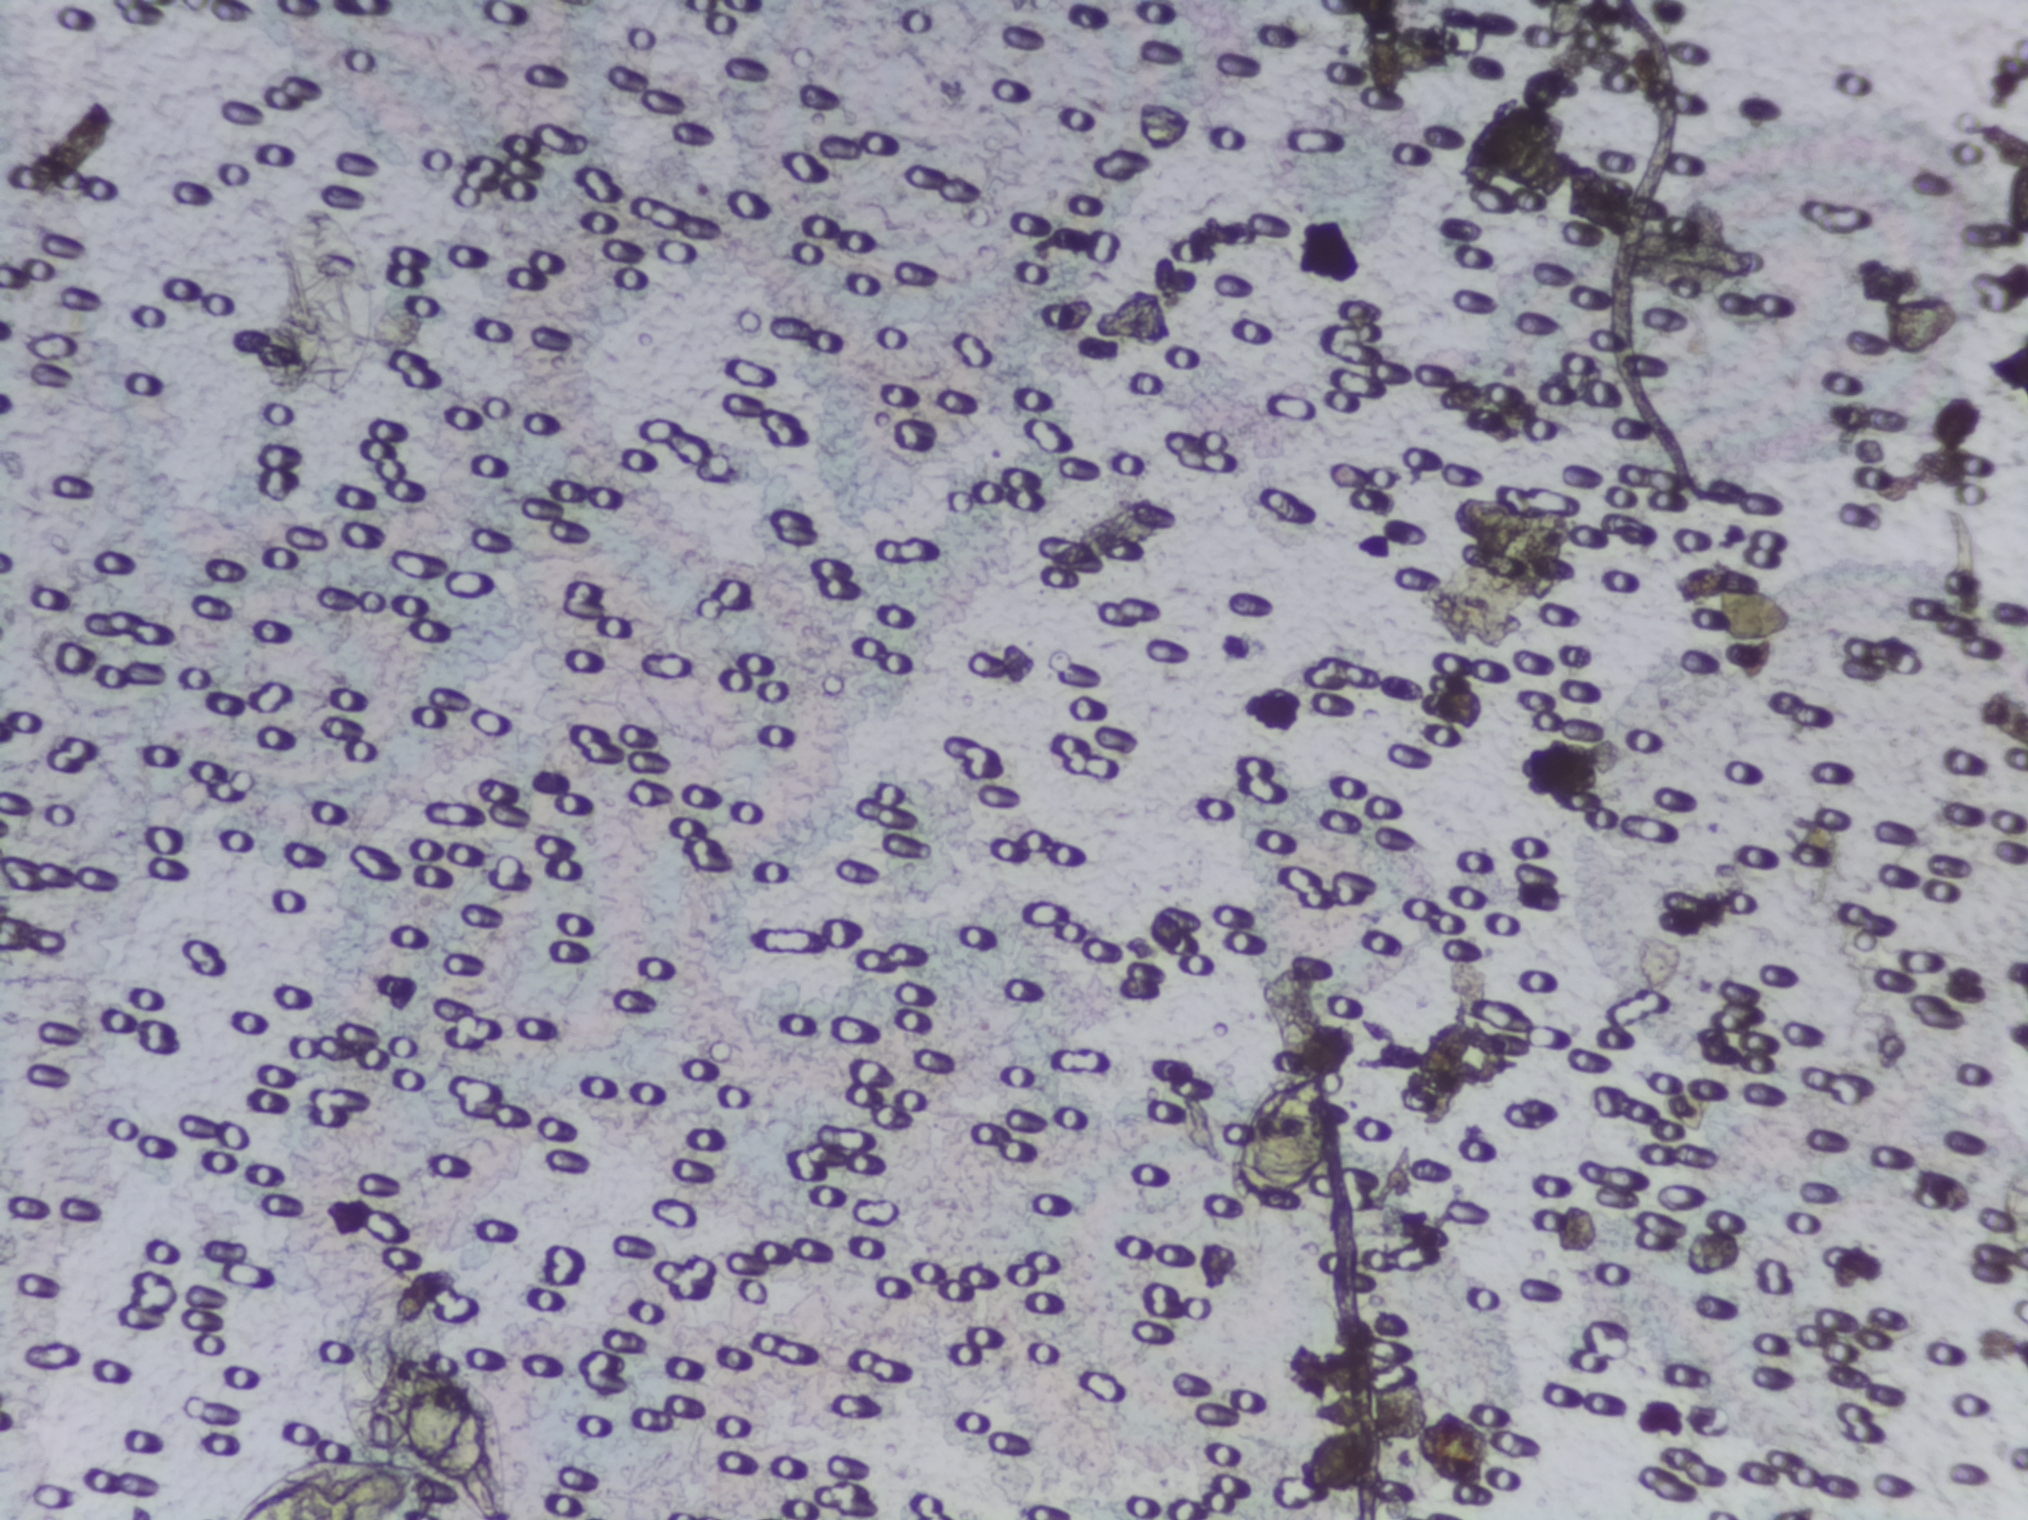
Microscope photograph (4× objective) of a membrane that a urine sample was filtered through.
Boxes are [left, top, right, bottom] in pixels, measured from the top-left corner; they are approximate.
Outlined Schistosoma egg areas, left to right:
1. [217, 1454, 438, 1519] (reaching the bottom edge of the frame)
2. [388, 1345, 515, 1517]
3. [1221, 1061, 1352, 1218]
Eggs that touch can end up inside the same outlined area. A marked egg may occasionally be S. mansoni rather than S. haematobium.